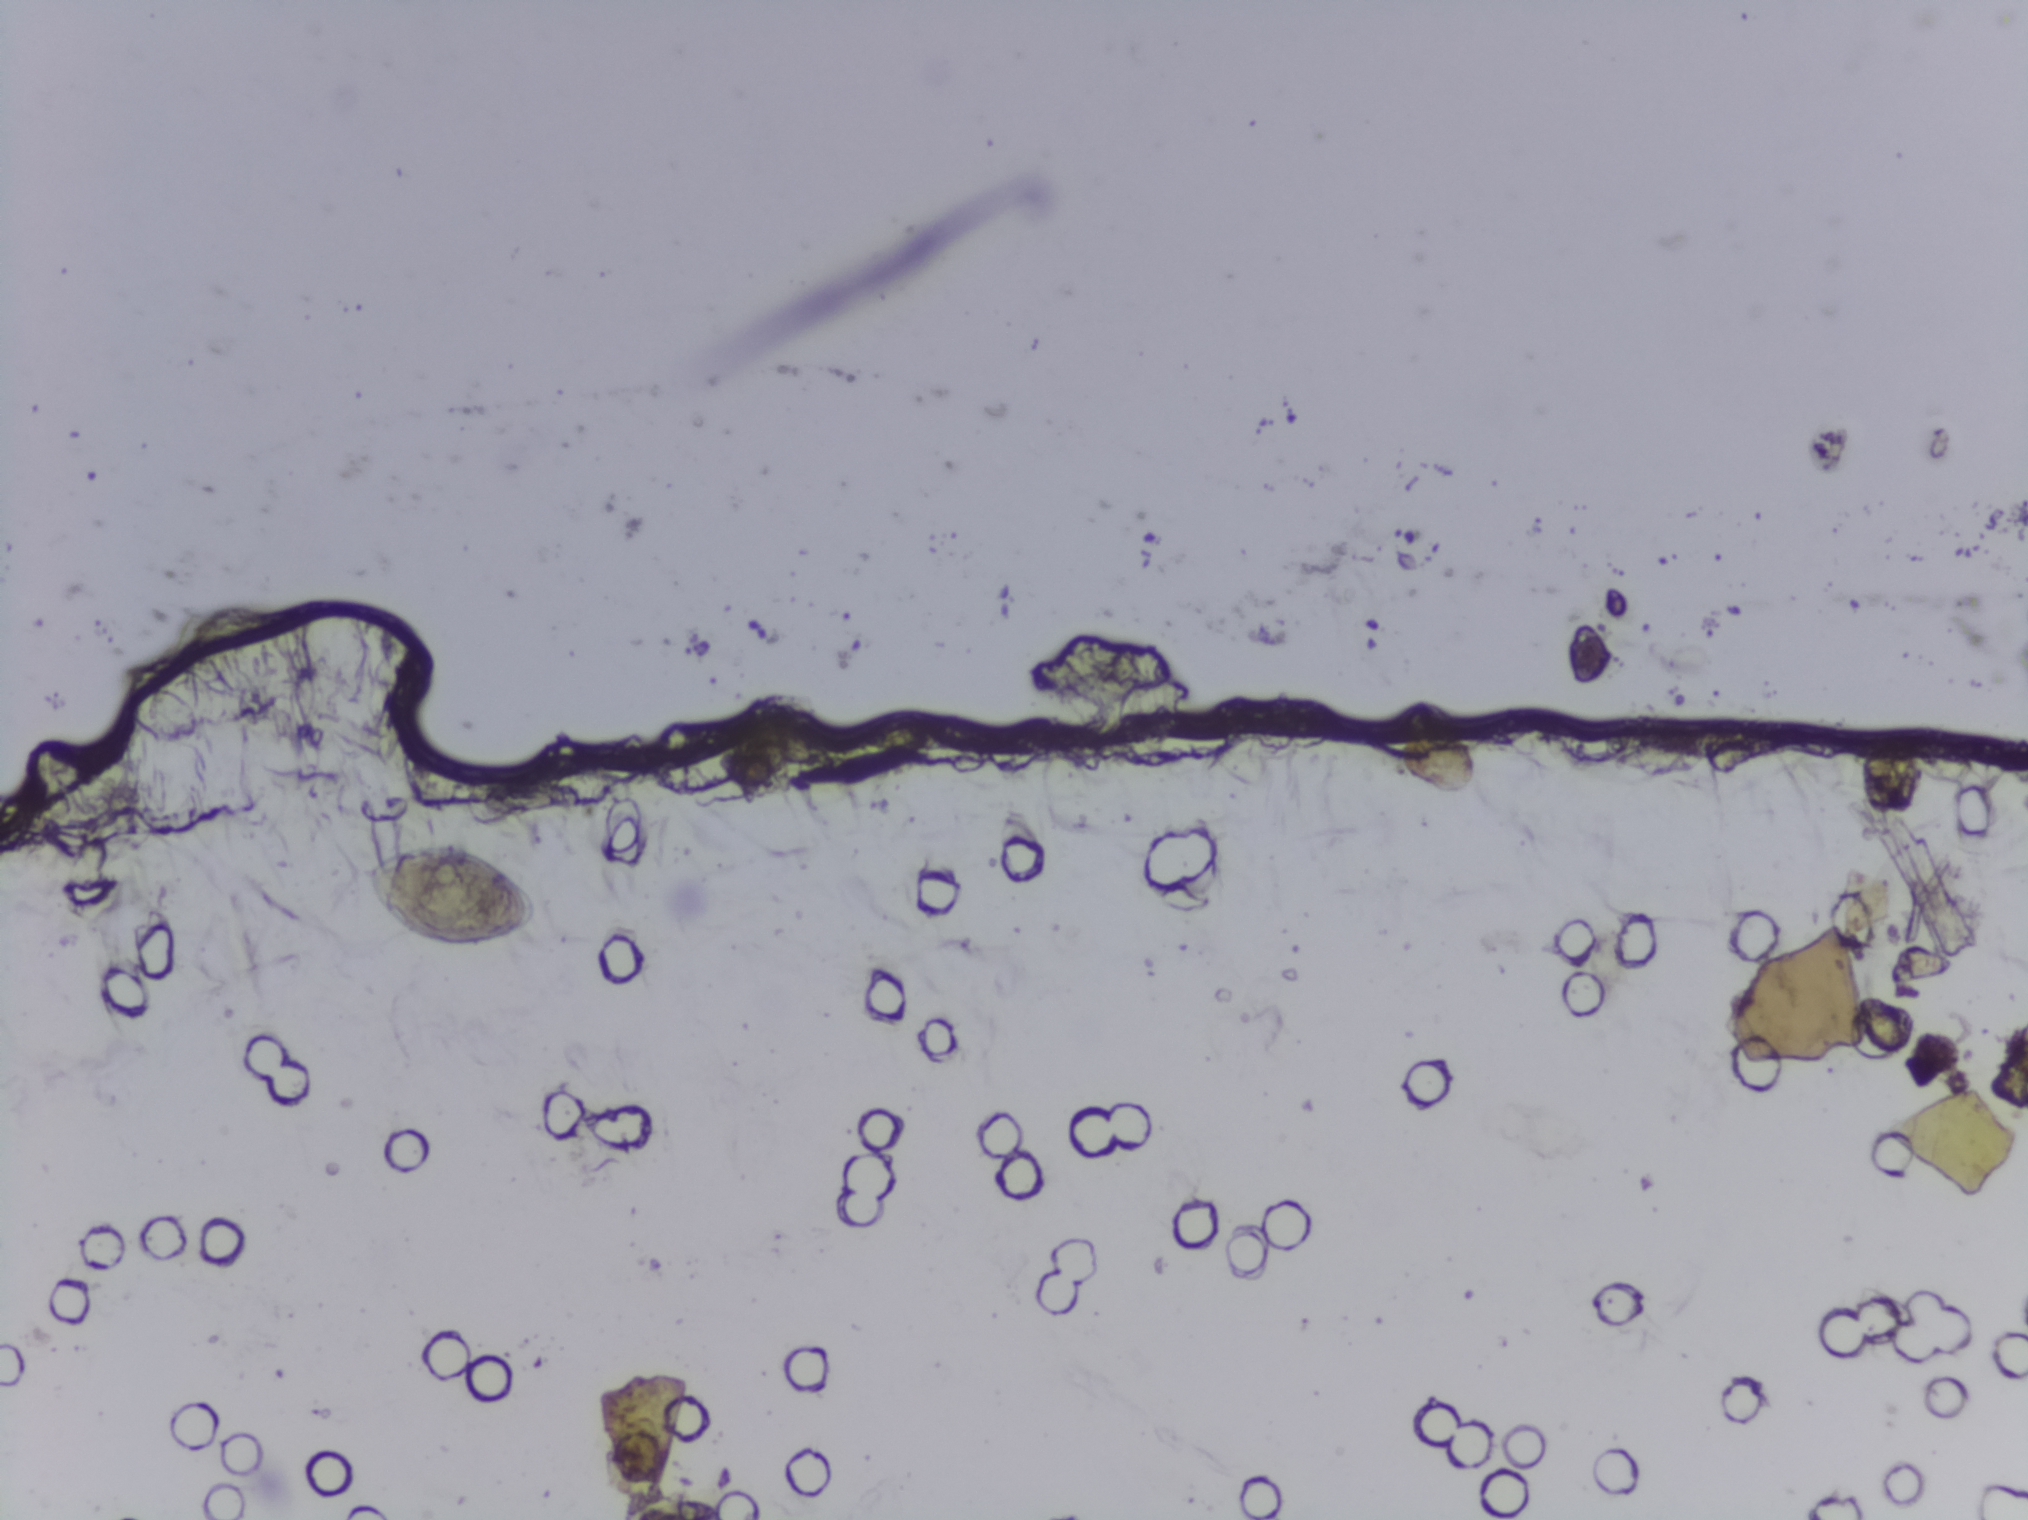
Microscope photograph (4× objective) of a membrane that a urine sample was filtered through.
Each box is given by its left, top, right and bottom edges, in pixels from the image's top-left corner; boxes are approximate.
Schistosoma eggs are outlined in one area of this image: (left=337, top=836, right=559, bottom=949). Eggs that touch can end up inside the same outlined area.